One field of view of a urine filter membrane, 4× objective, 2028 × 1520 pixels.
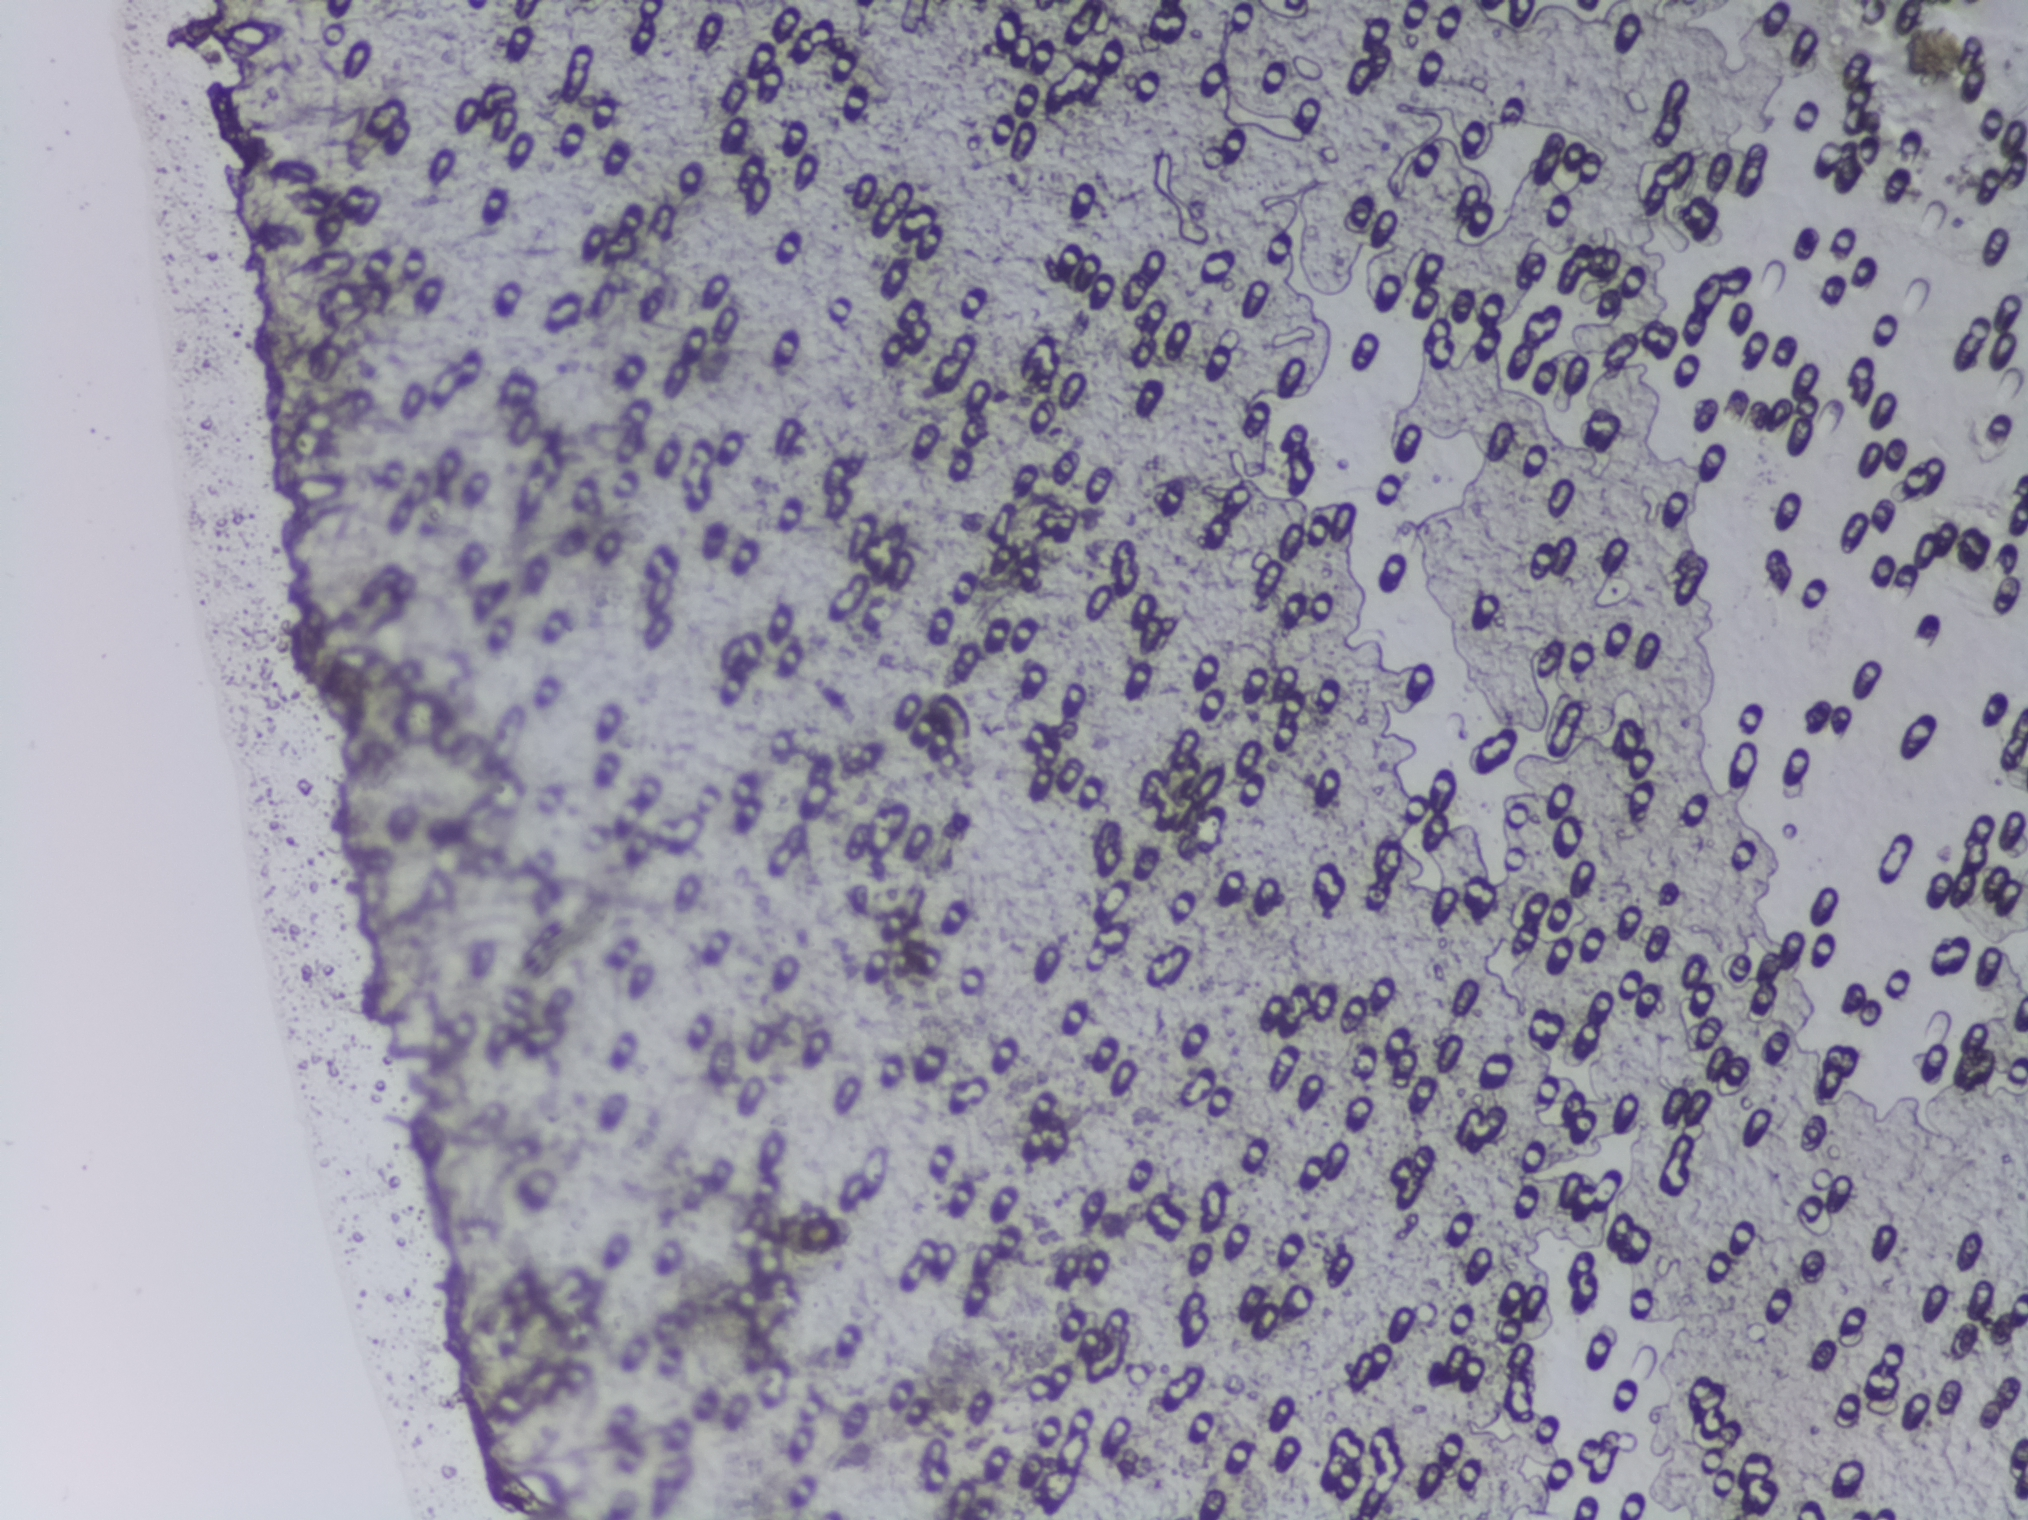
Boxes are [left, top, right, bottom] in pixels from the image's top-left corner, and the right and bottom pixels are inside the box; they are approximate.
Schistosoma eggs: none outlined.